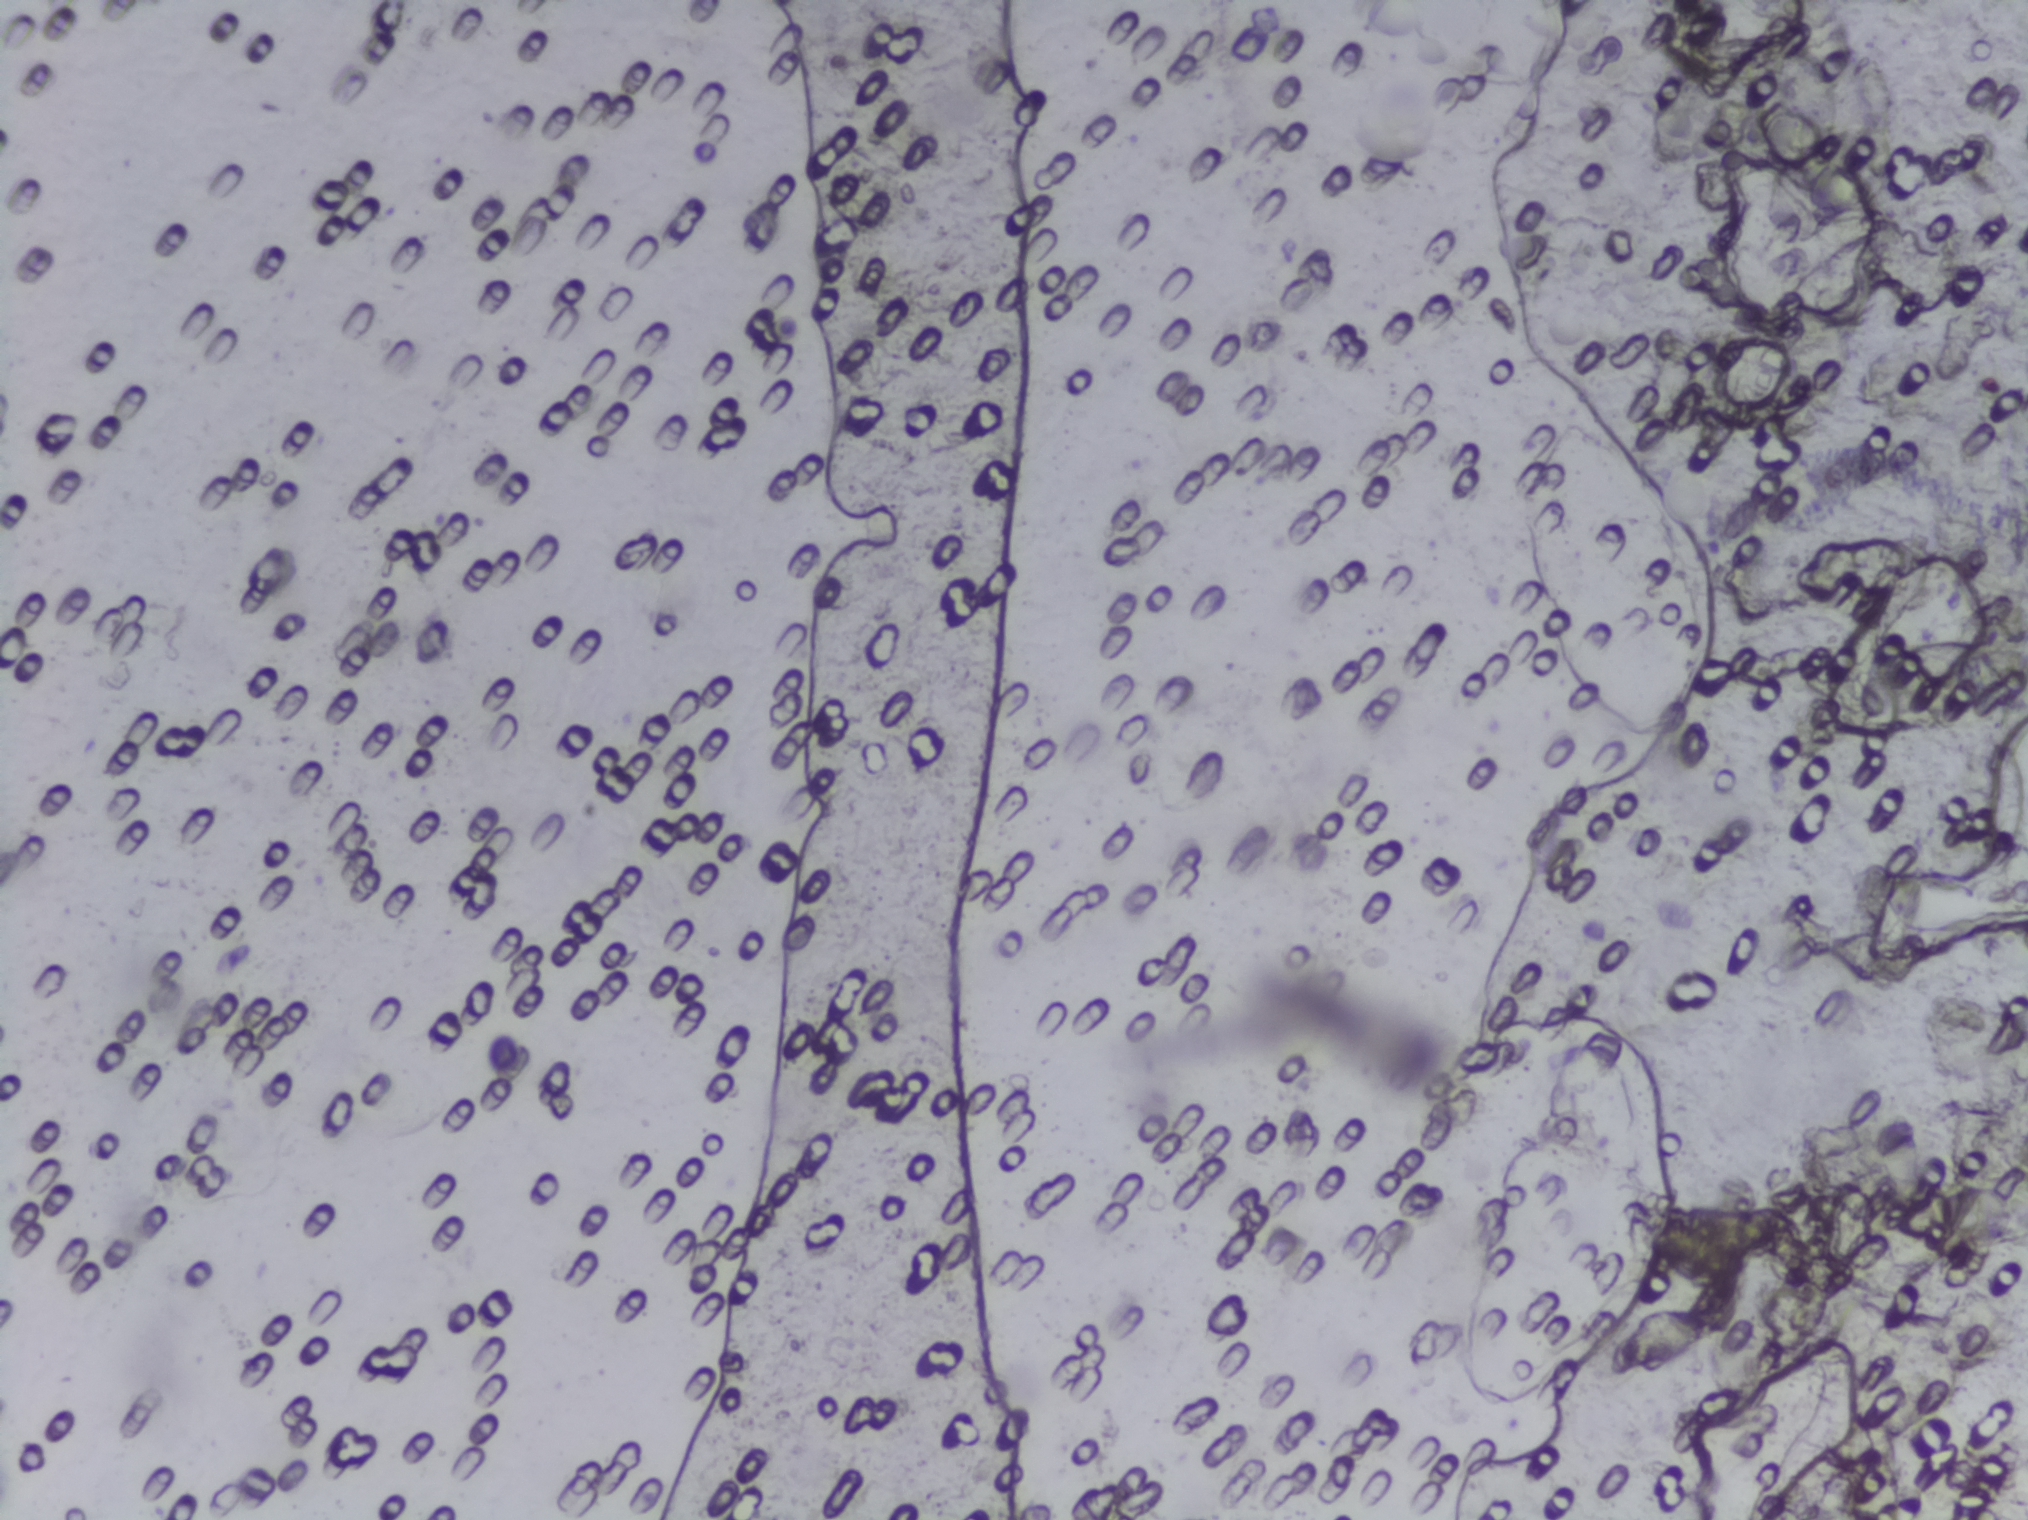
Microscope photograph (4× objective) of a membrane that a urine sample was filtered through.
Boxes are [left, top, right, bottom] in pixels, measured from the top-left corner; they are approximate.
No Schistosoma egg is outlined in this image's expert annotation.